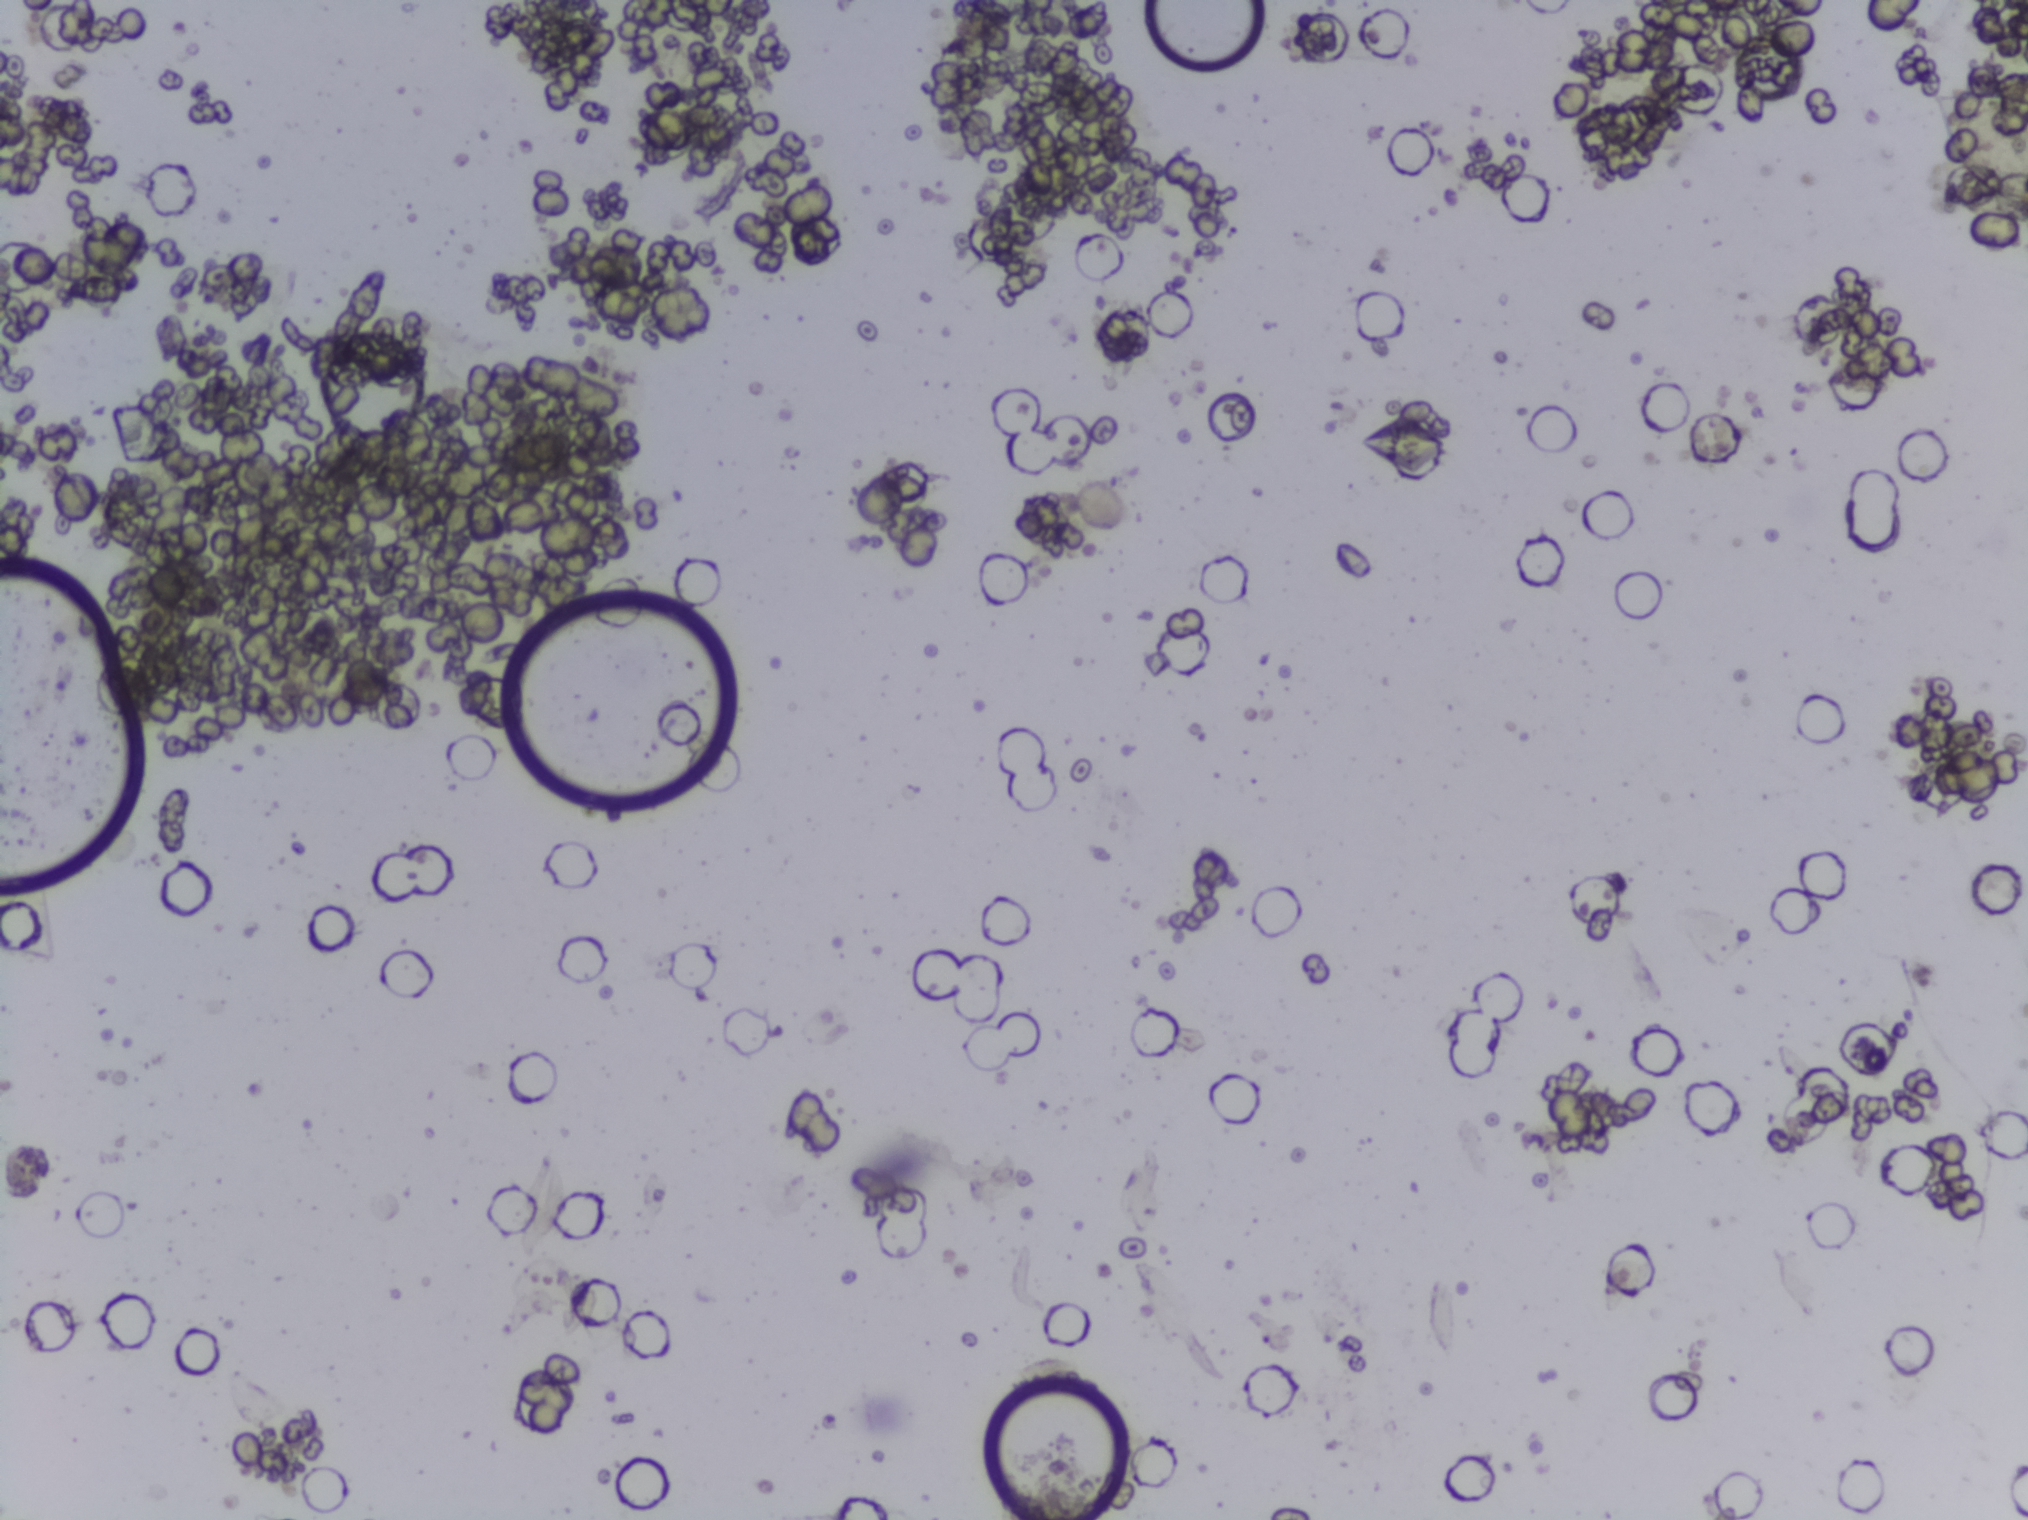
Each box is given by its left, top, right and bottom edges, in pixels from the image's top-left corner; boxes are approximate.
Schistosoma eggs are outlined in the expert annotation at (left=1933, top=90, right=2027, bottom=203) (reaching the right edge of the frame). An outlined area can hold more than one egg. Any one outlined egg may, rarely, be S. mansoni rather than S. haematobium.
Microscope photograph (4× objective) of a membrane that a urine sample was filtered through. Field of view: about 1.5 mm wide and 1.1 mm high.